Microscope photograph (4× objective) of a membrane that a urine sample was filtered through. The field of view is about 1.5 mm × 1.1 mm.
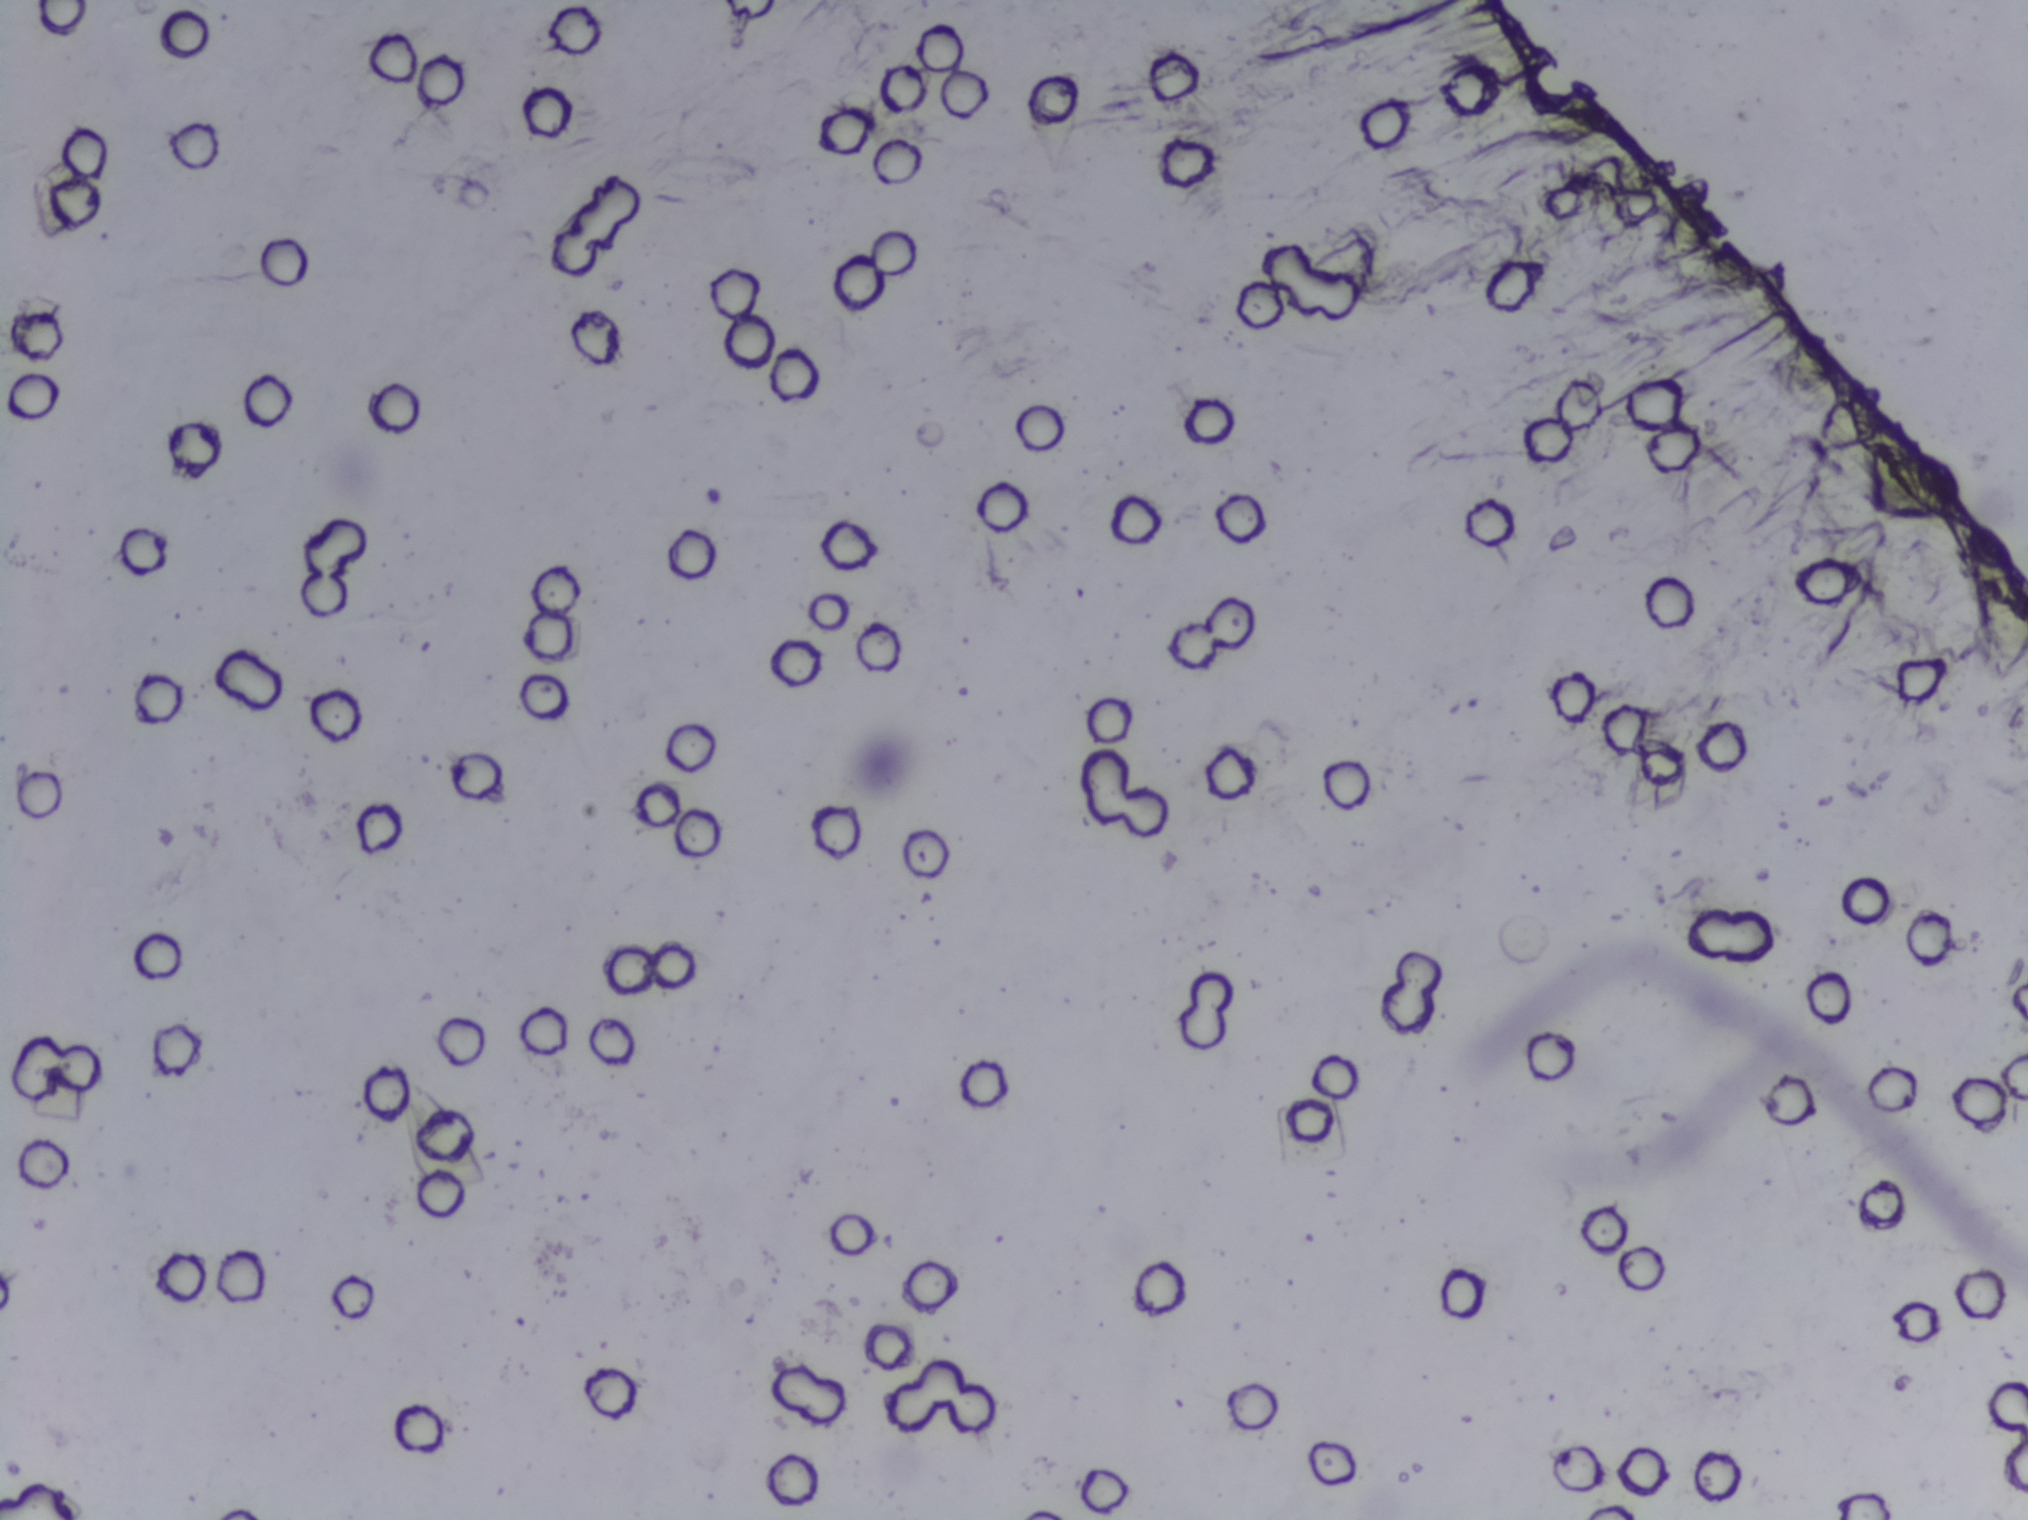
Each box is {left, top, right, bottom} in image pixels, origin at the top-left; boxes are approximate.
Schistosoma eggs: none outlined.